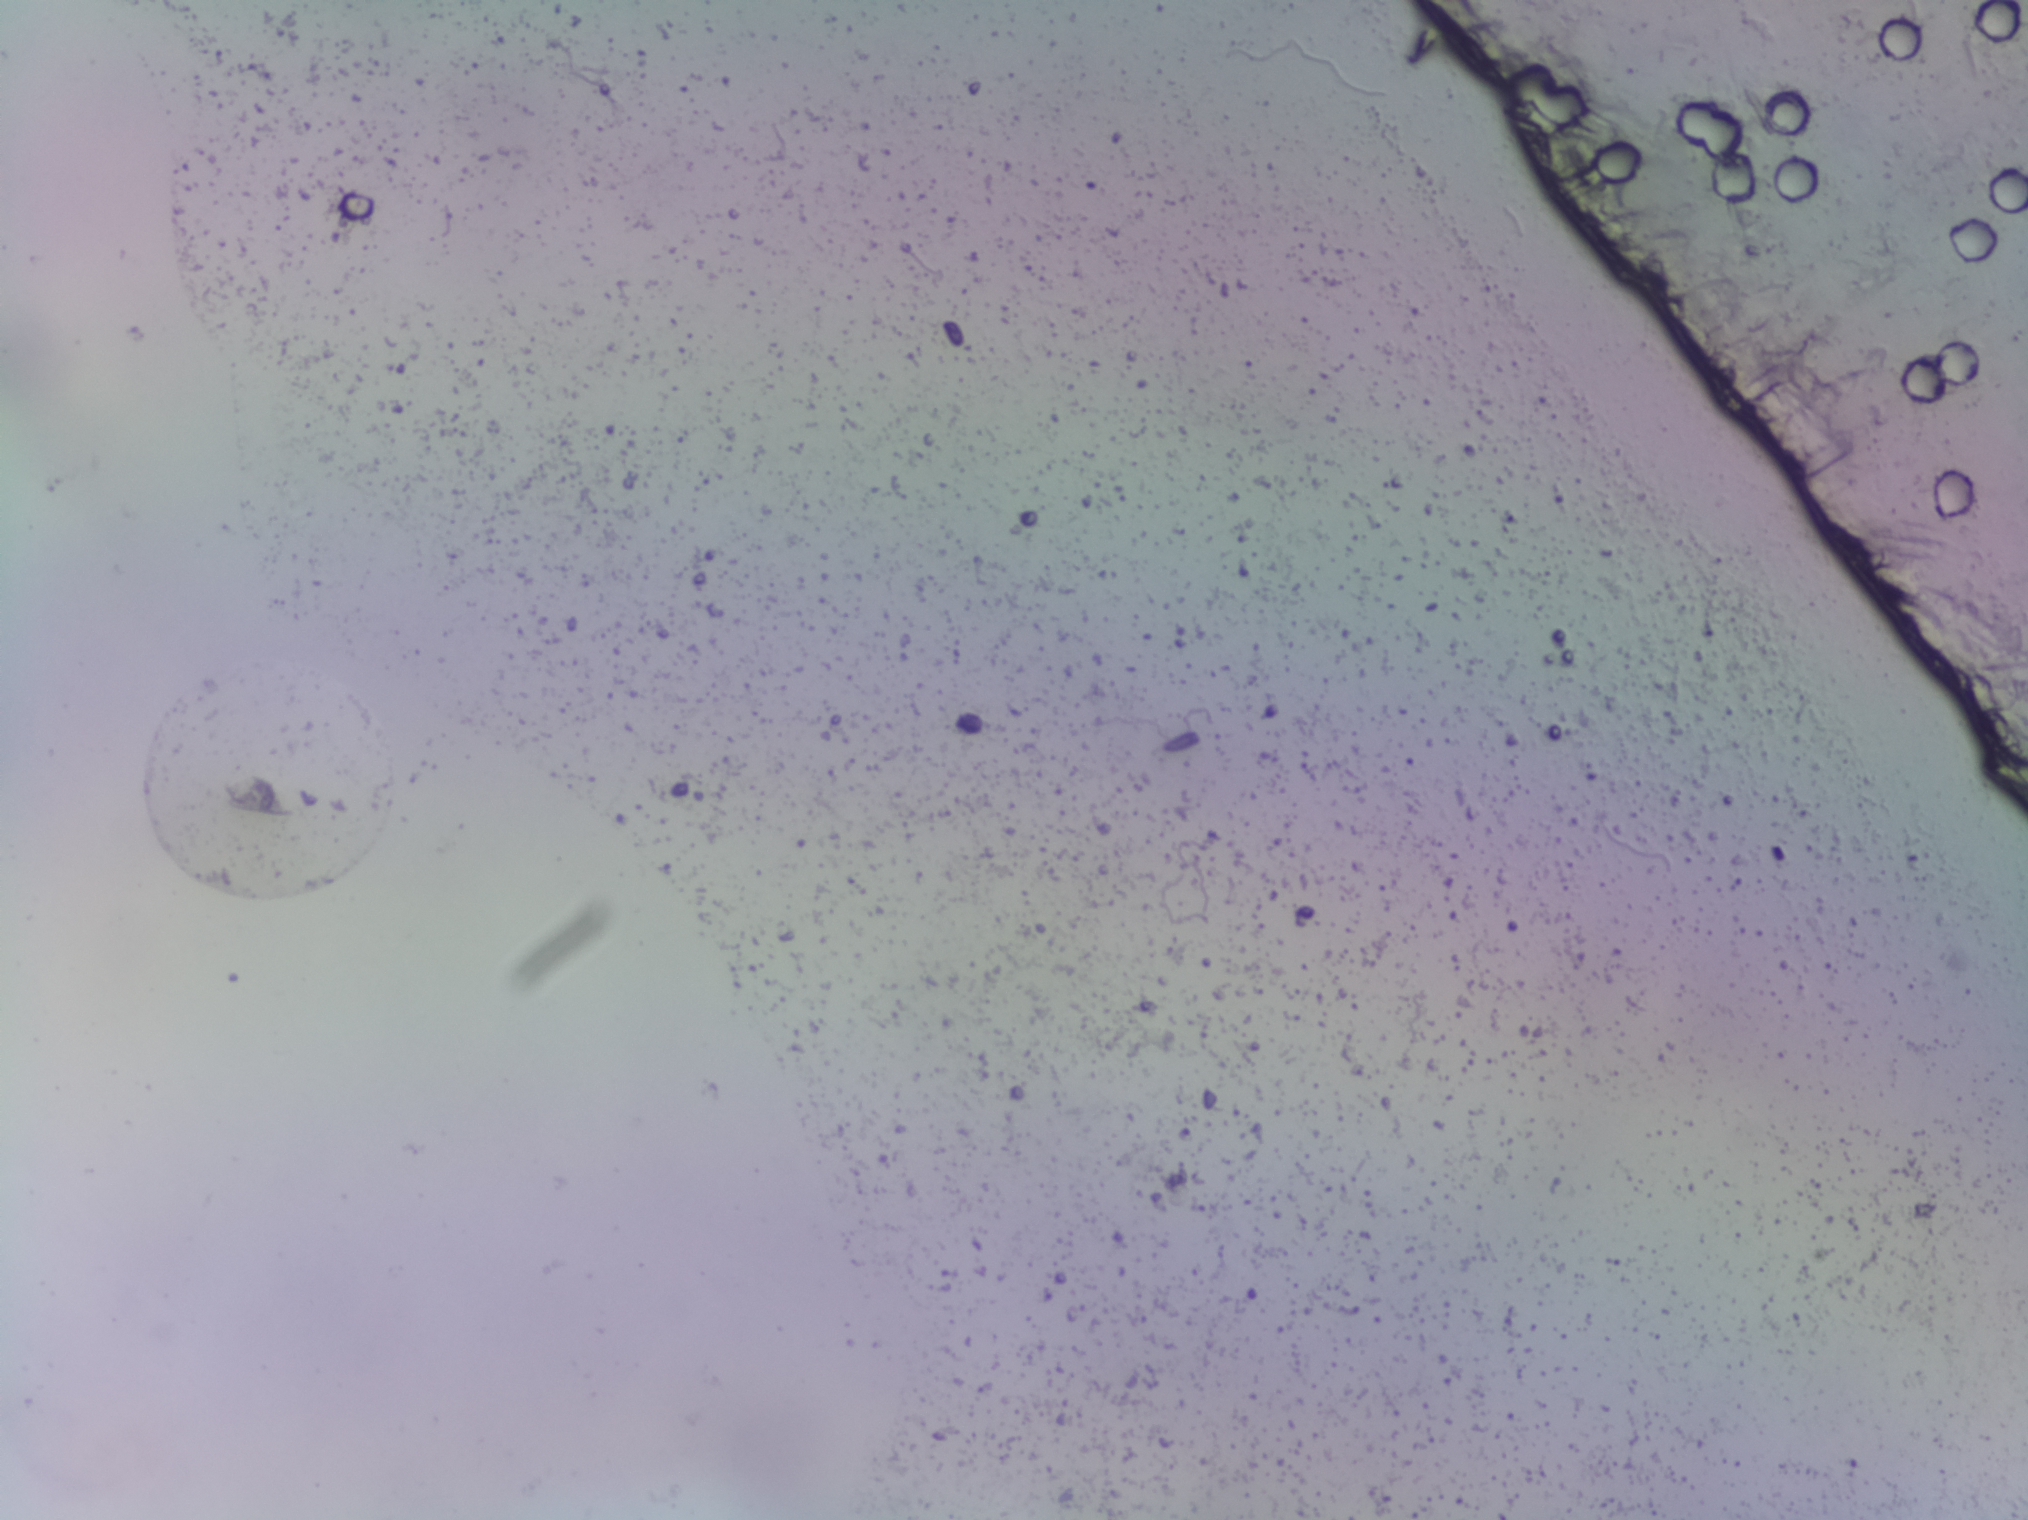
Urine filter membrane photographed through a 4× microscope objective.
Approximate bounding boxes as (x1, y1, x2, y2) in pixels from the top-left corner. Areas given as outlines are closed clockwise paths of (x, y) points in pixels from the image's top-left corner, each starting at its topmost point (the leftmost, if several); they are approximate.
Schistosoma eggs: none outlined.